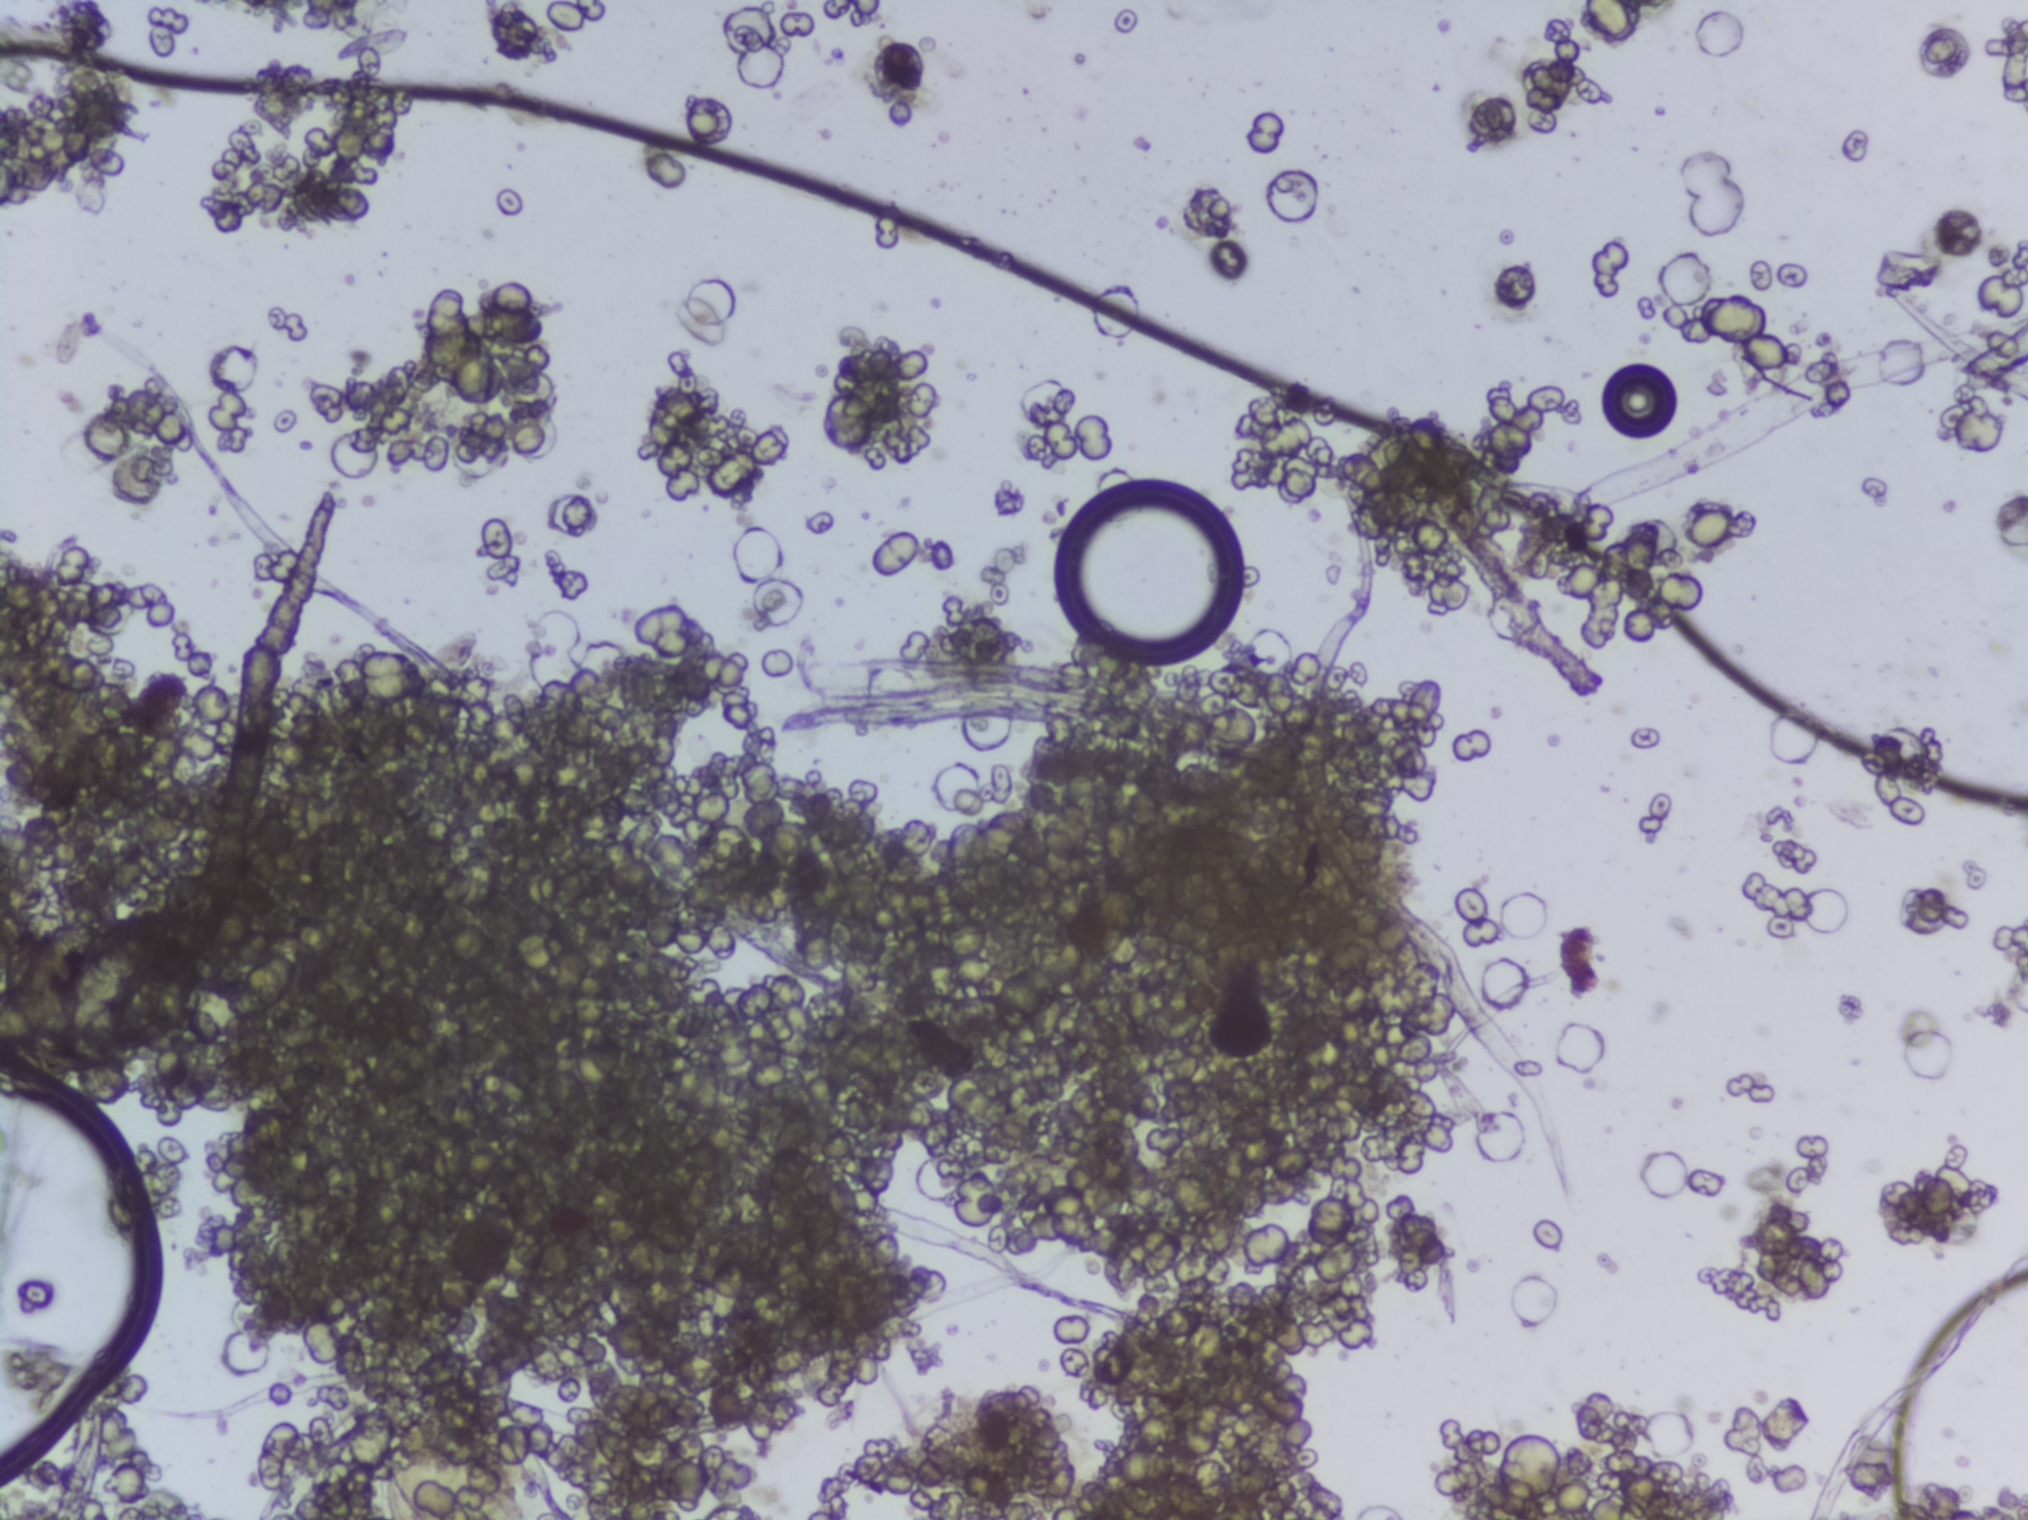
Photomicrograph of a urine filtration membrane, 4× objective.
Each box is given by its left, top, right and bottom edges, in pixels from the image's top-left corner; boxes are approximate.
Outlined Schistosoma egg areas:
1. (left=383, top=1440, right=526, bottom=1519) (reaching the bottom edge of the frame)
A single outlined area may contain several eggs. Any one outlined egg may, rarely, be S. mansoni rather than S. haematobium.